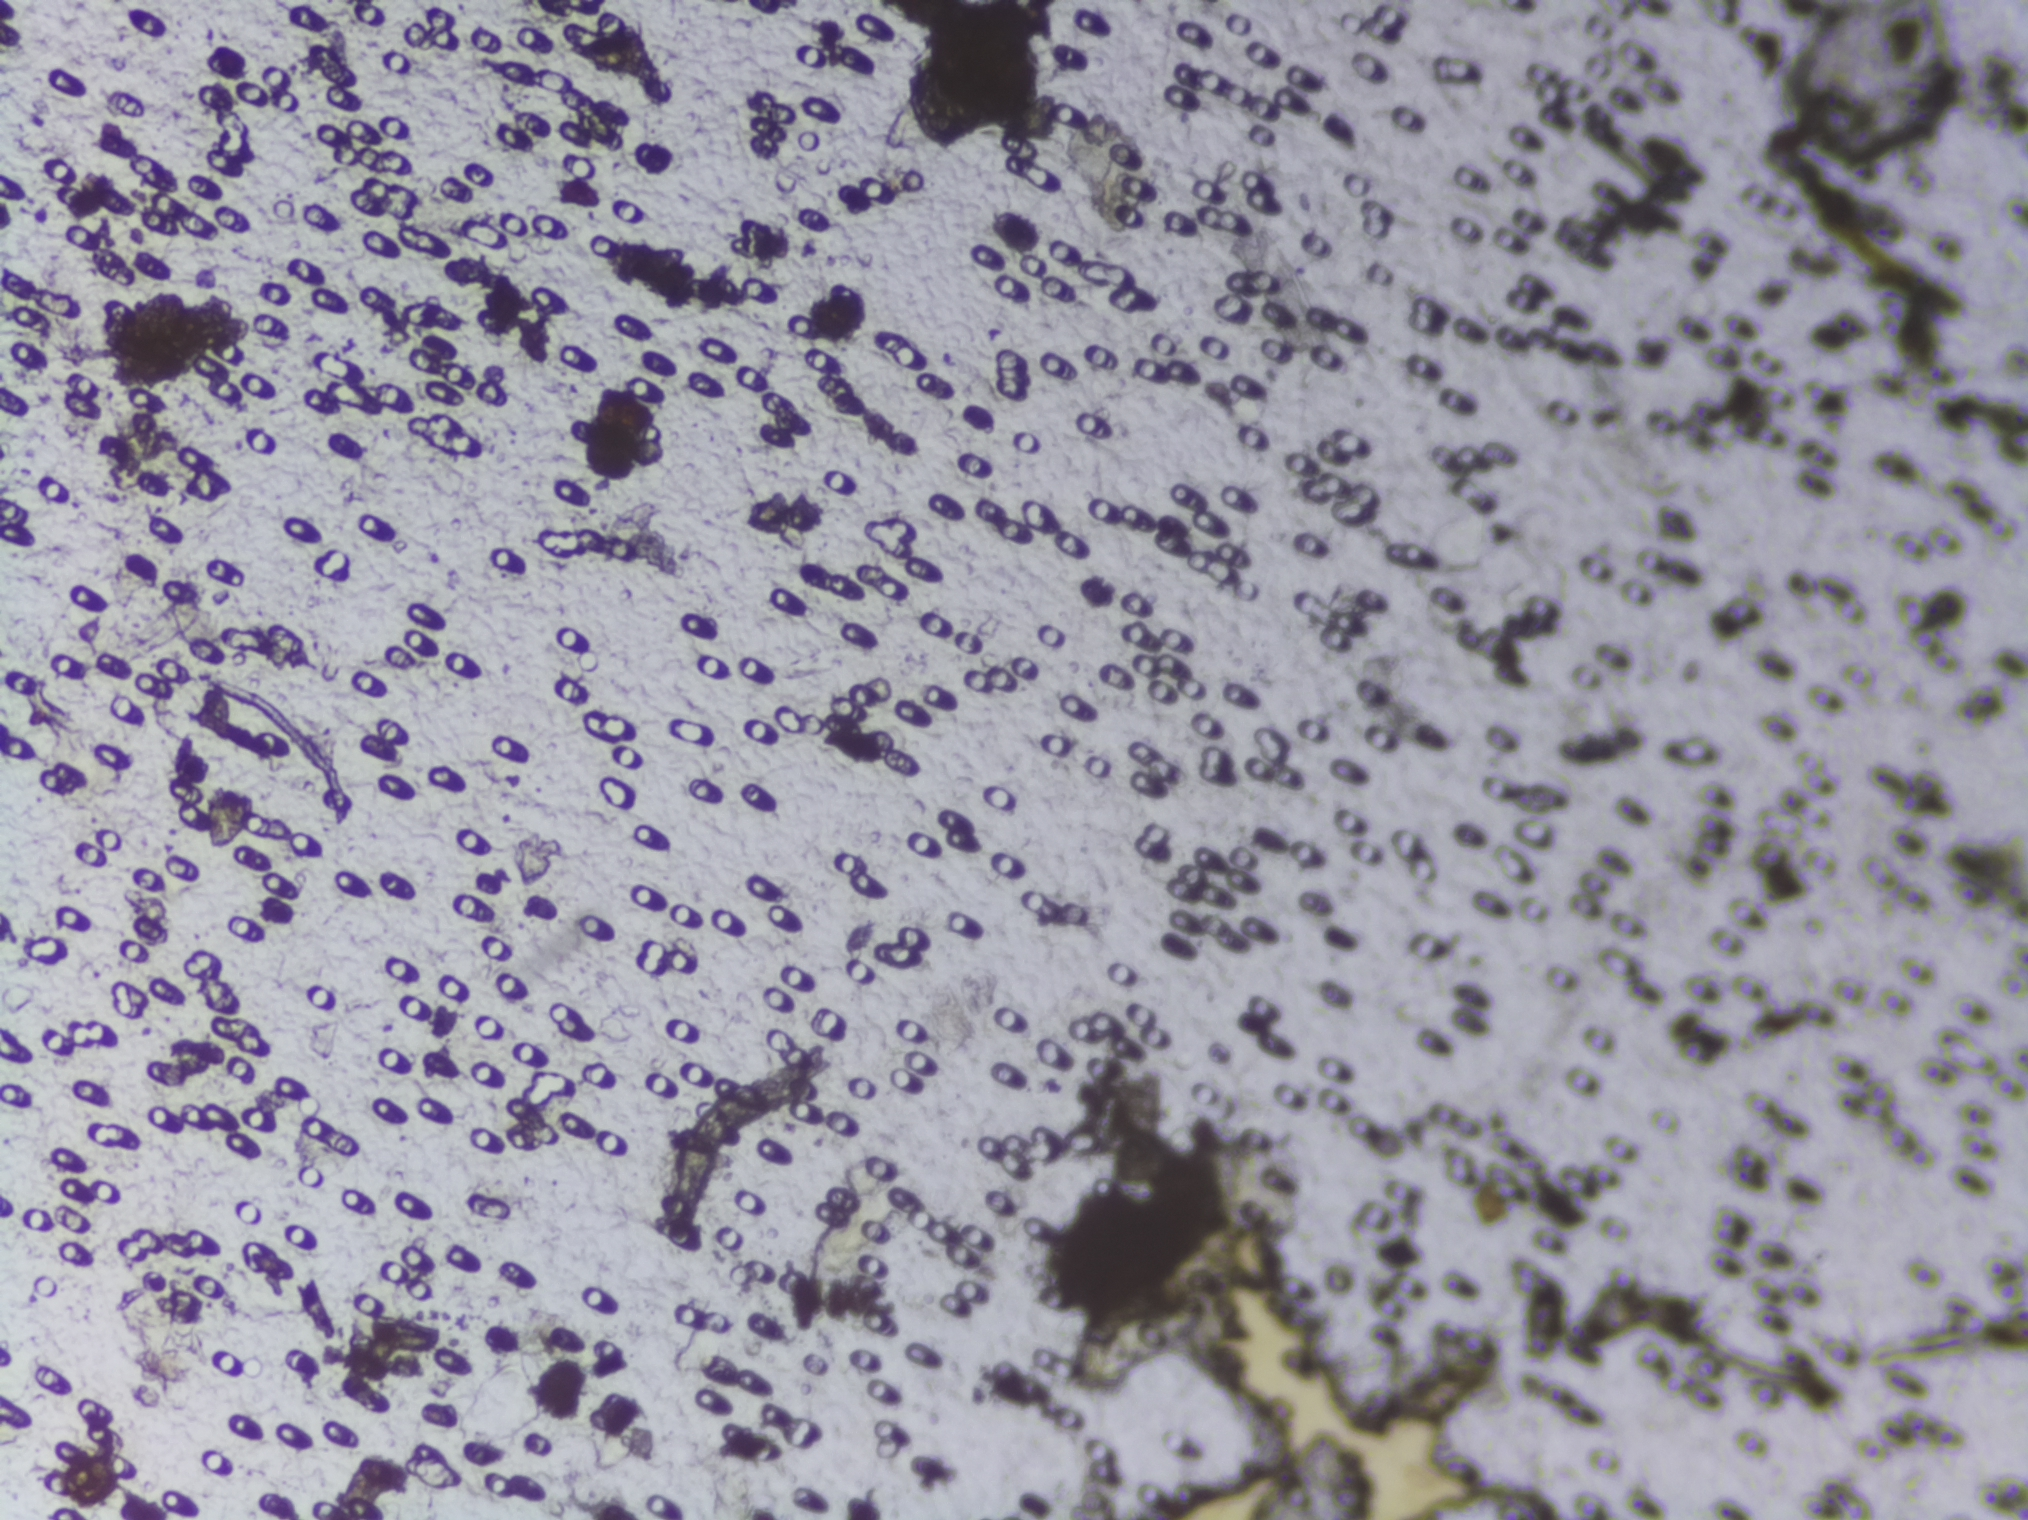
One field of view of a urine filter membrane, 4× objective, 2028 × 1520 pixels.
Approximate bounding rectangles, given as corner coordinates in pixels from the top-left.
No area of this image was outlined as a Schistosoma egg.